Microscope photograph (4× objective) of a membrane that a urine sample was filtered through. Field of view: about 1.5 mm wide and 1.1 mm high.
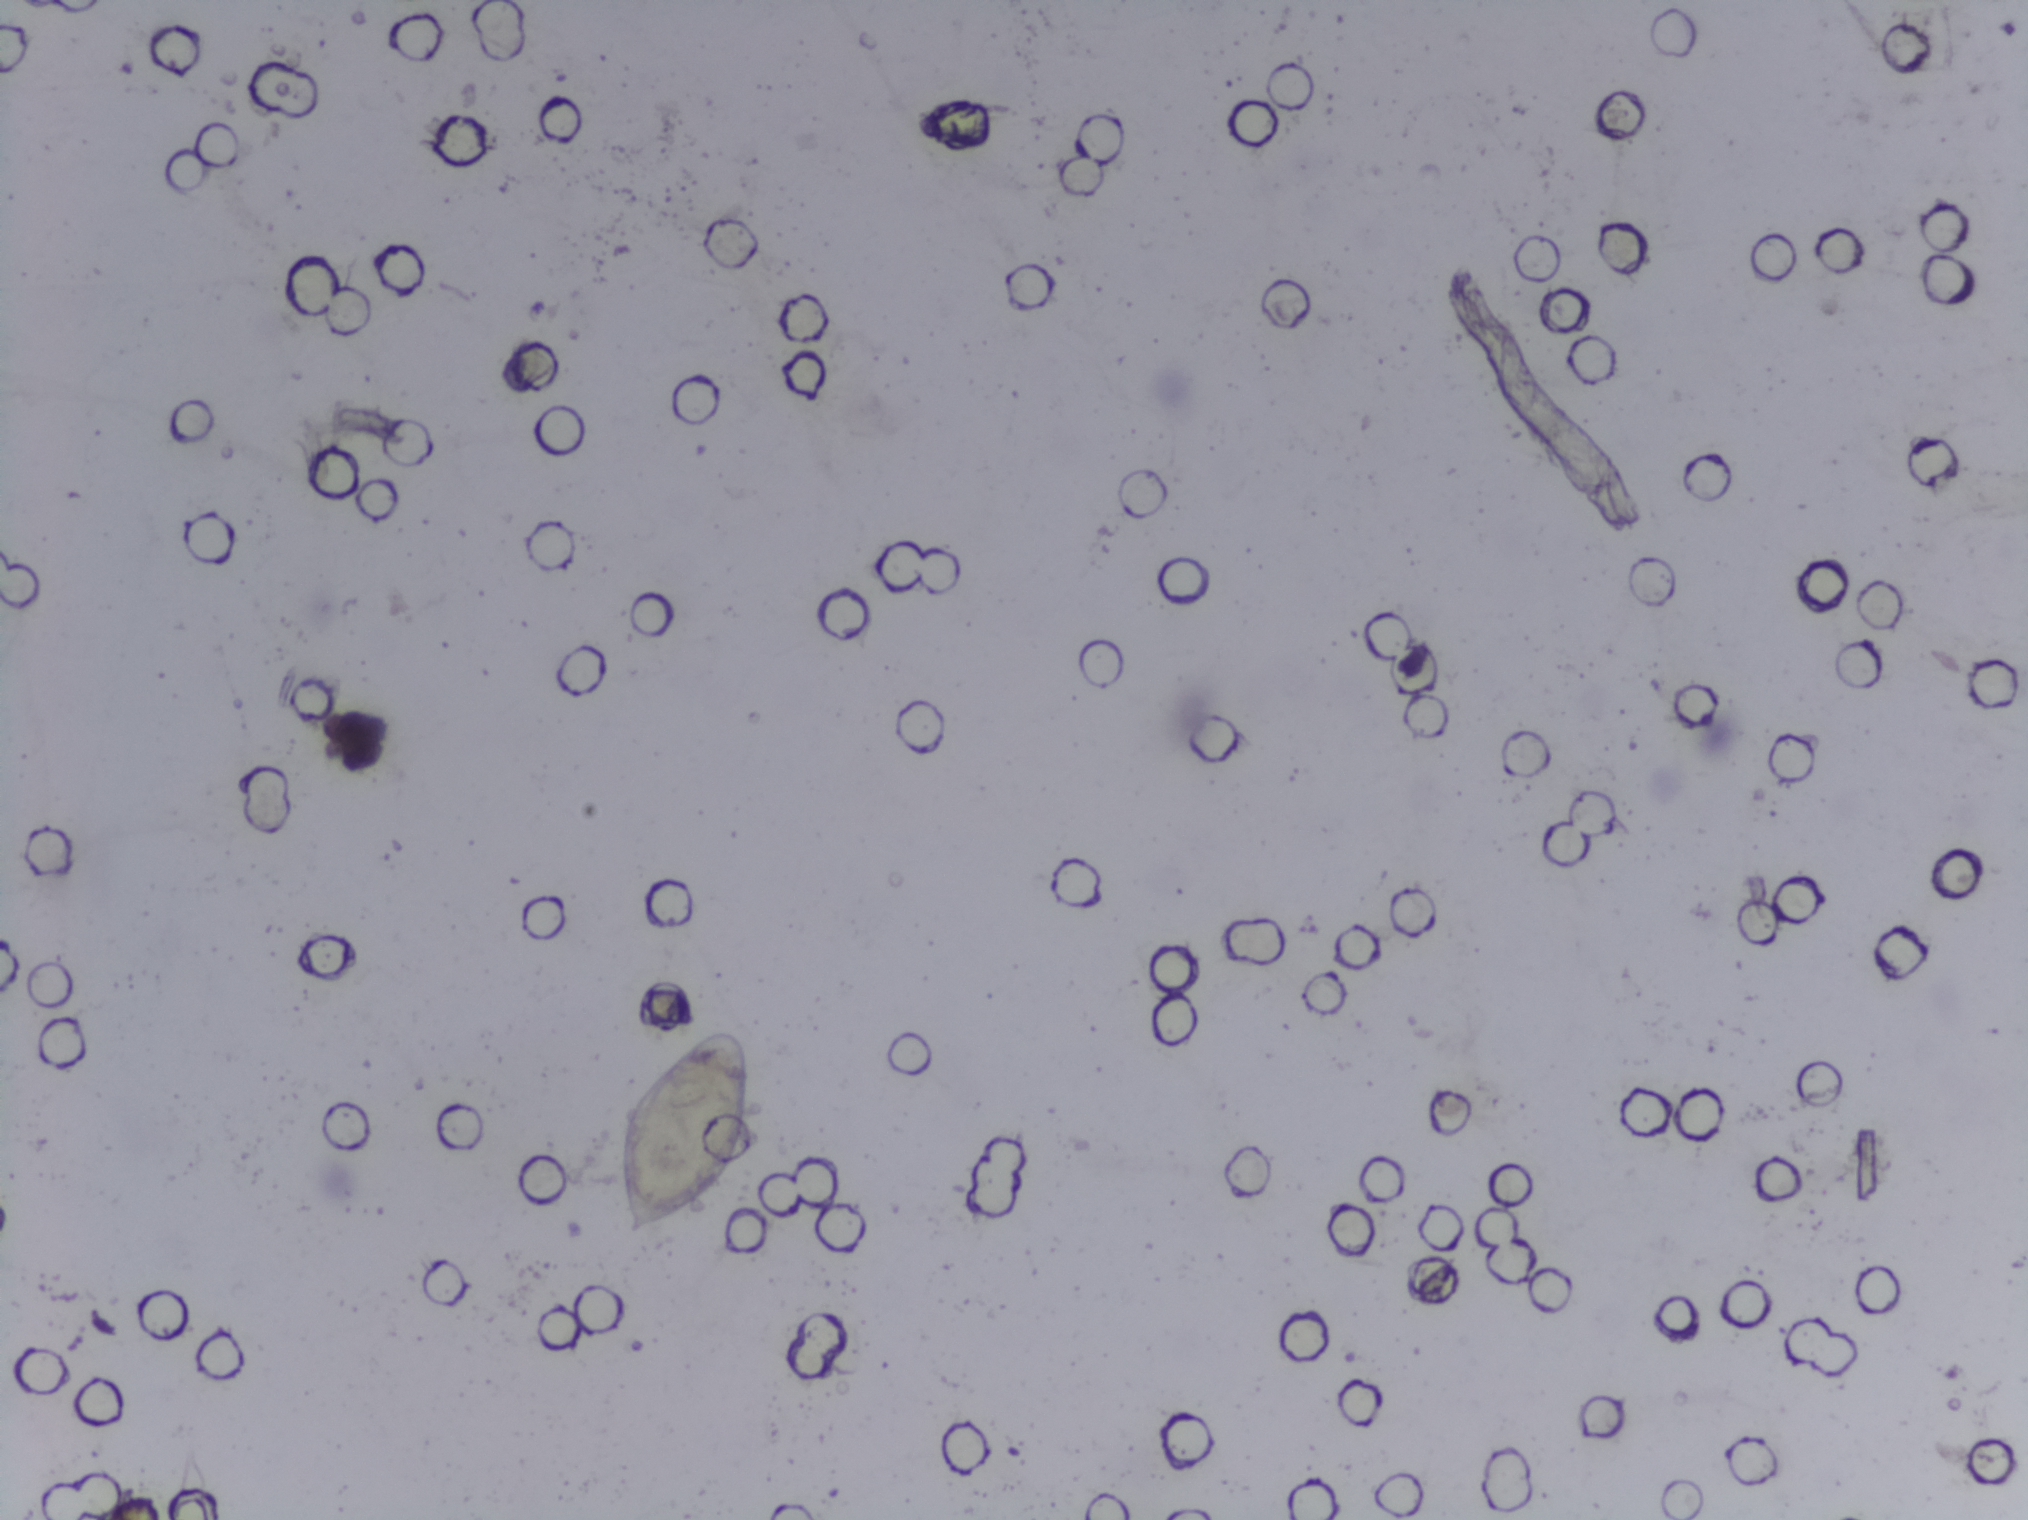
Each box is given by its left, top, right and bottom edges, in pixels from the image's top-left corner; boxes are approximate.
Findings: one area outlined as Schistosoma eggs. Location: (left=615, top=1028, right=752, bottom=1238). Eggs that touch can end up inside the same outlined area.